Microscope photograph (4× objective) of a membrane that a urine sample was filtered through.
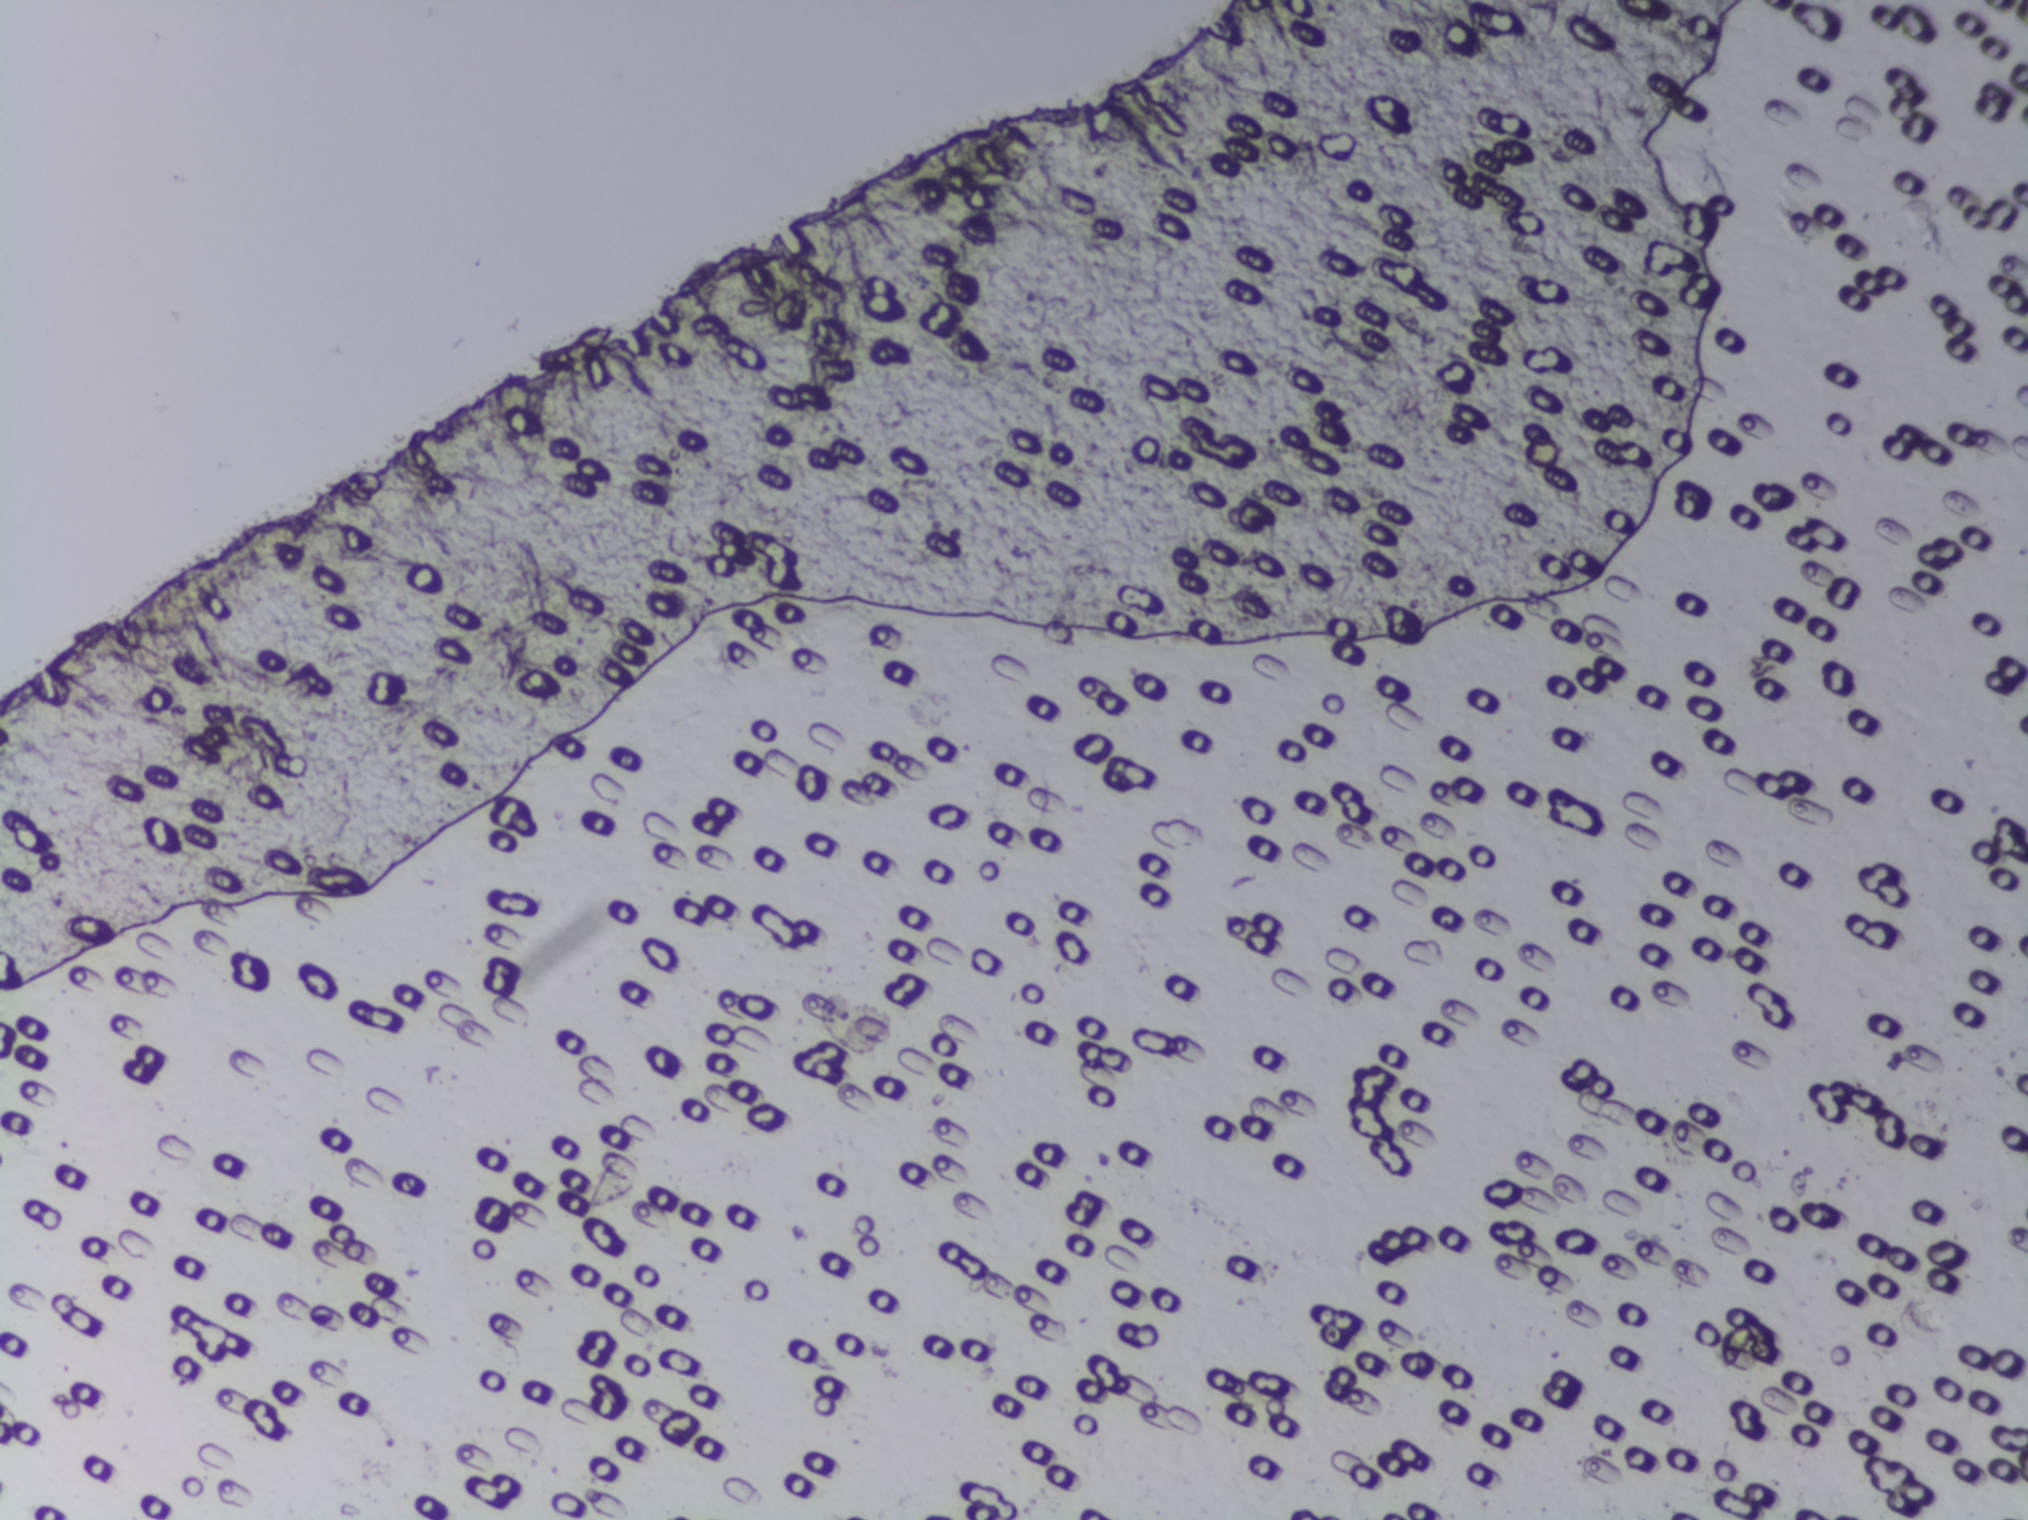
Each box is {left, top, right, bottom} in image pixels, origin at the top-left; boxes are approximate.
The expert annotation outlines no Schistosoma egg in this image.